Urine filtration membrane under a 4× objective, photographed by an automated digital microscope. The image covers about 1.5 × 1.1 mm of the membrane.
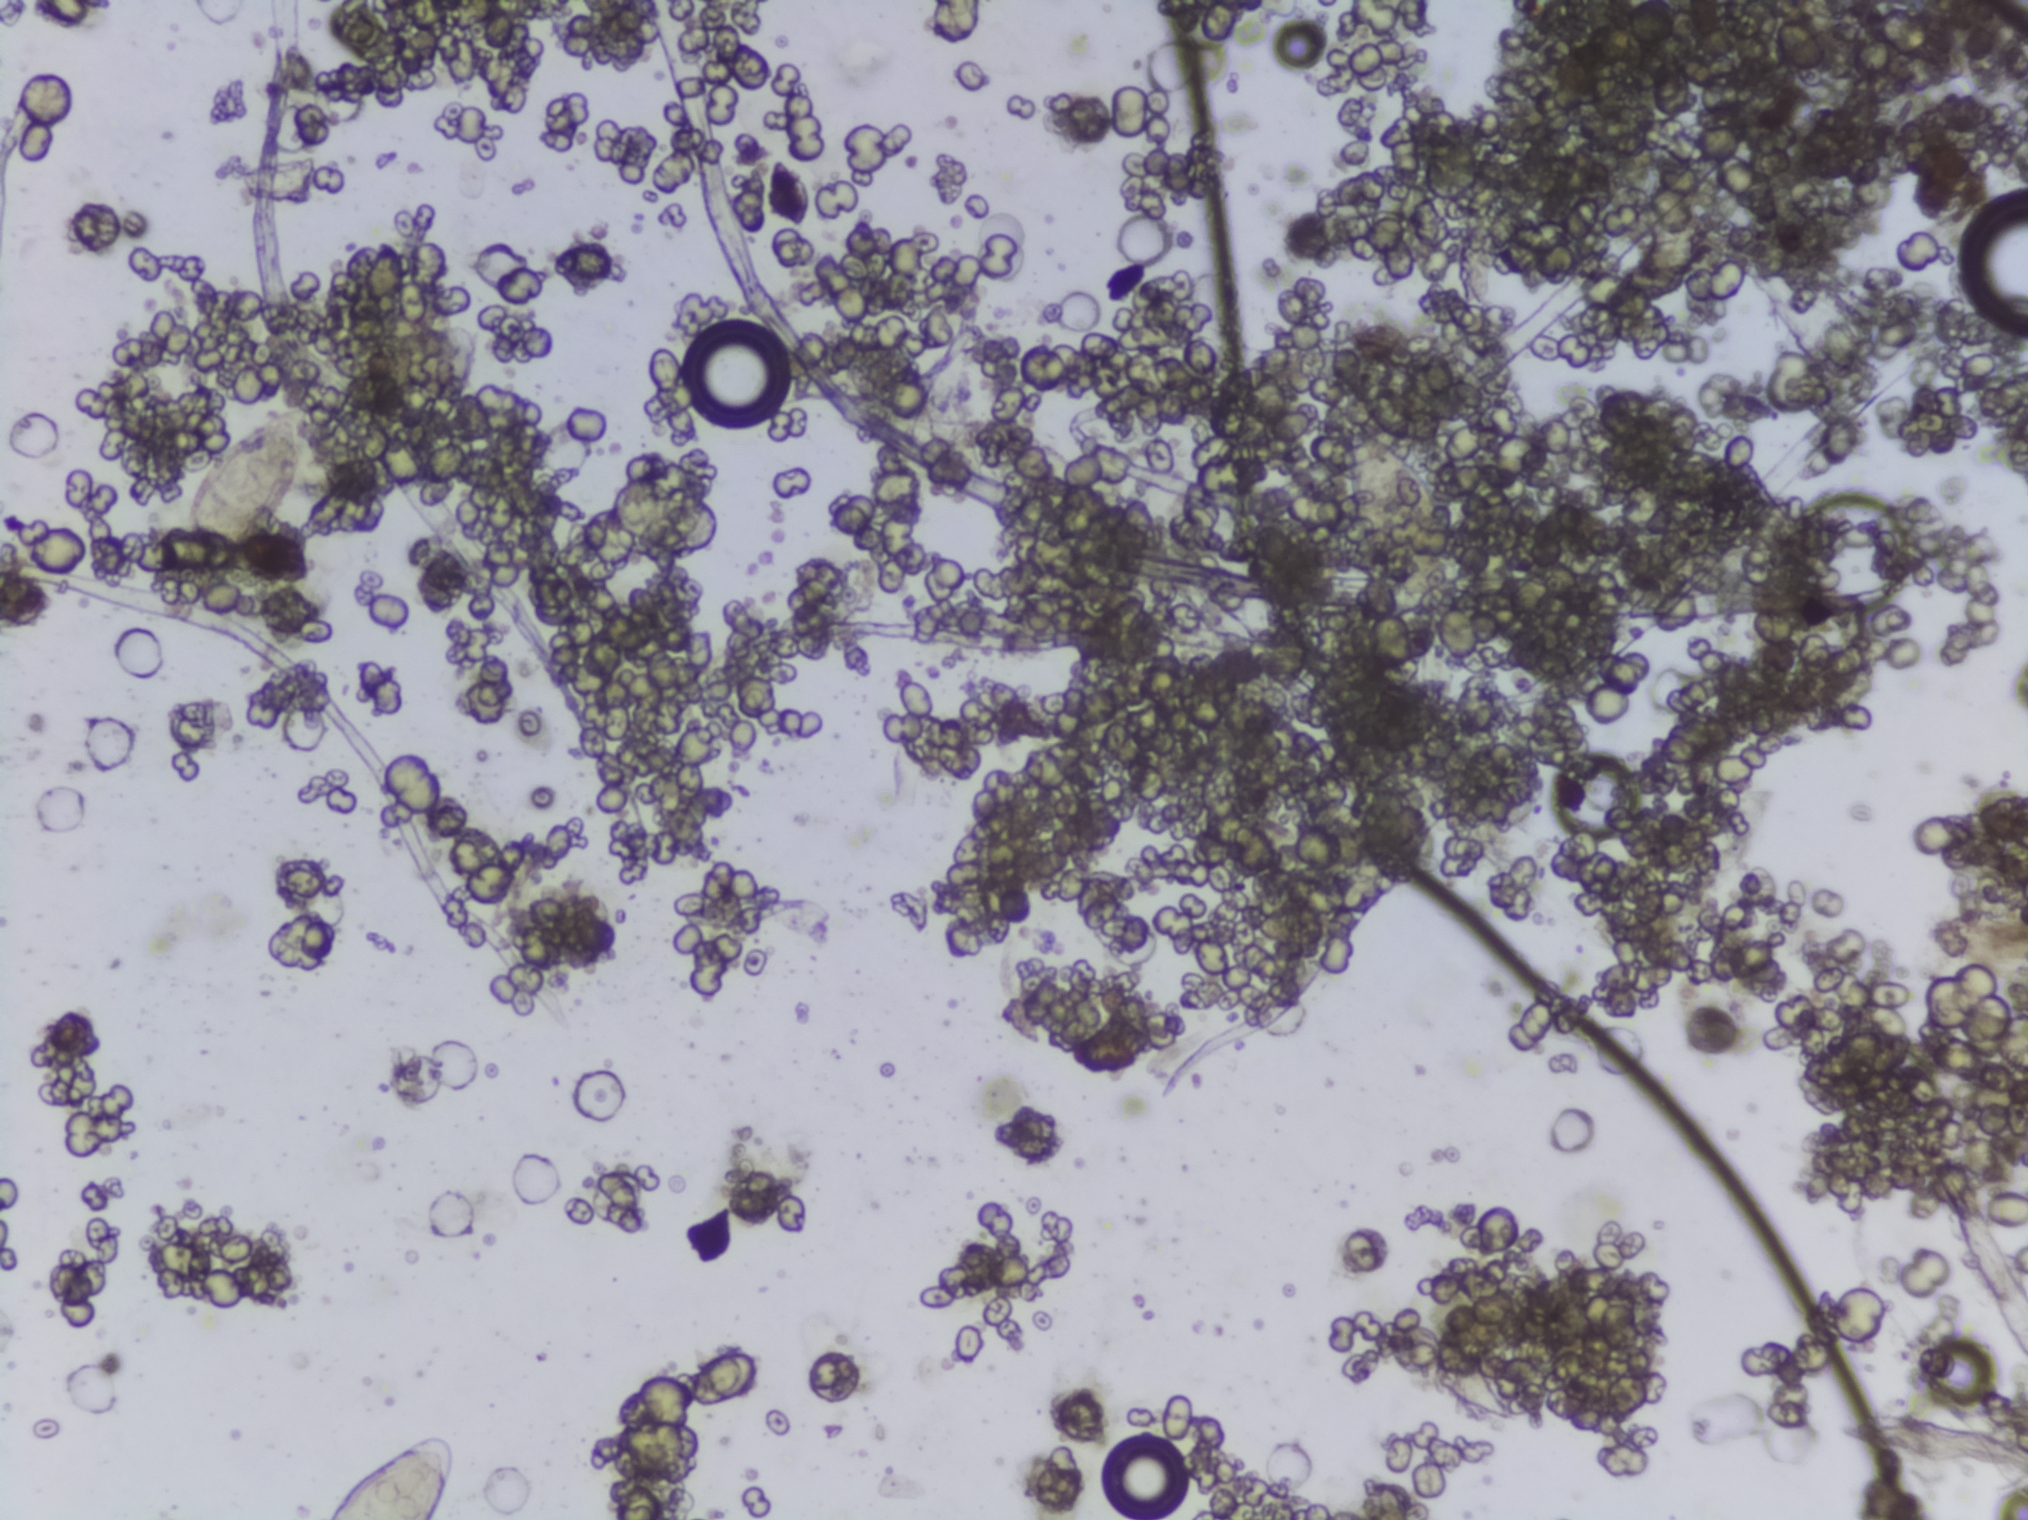
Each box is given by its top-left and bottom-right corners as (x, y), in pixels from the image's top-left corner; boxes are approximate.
Areas outlined as Schistosoma eggs: top-left (184, 405), bottom-right (312, 557); top-left (325, 1434), bottom-right (456, 1519) (reaching the bottom edge of the frame); top-left (1332, 407), bottom-right (1458, 618). Marked pixels, not the boxes around them: about 1.2% of the image. Eggs that touch can end up inside the same outlined area.